Photomicrograph of a urine filtration membrane, 4× objective.
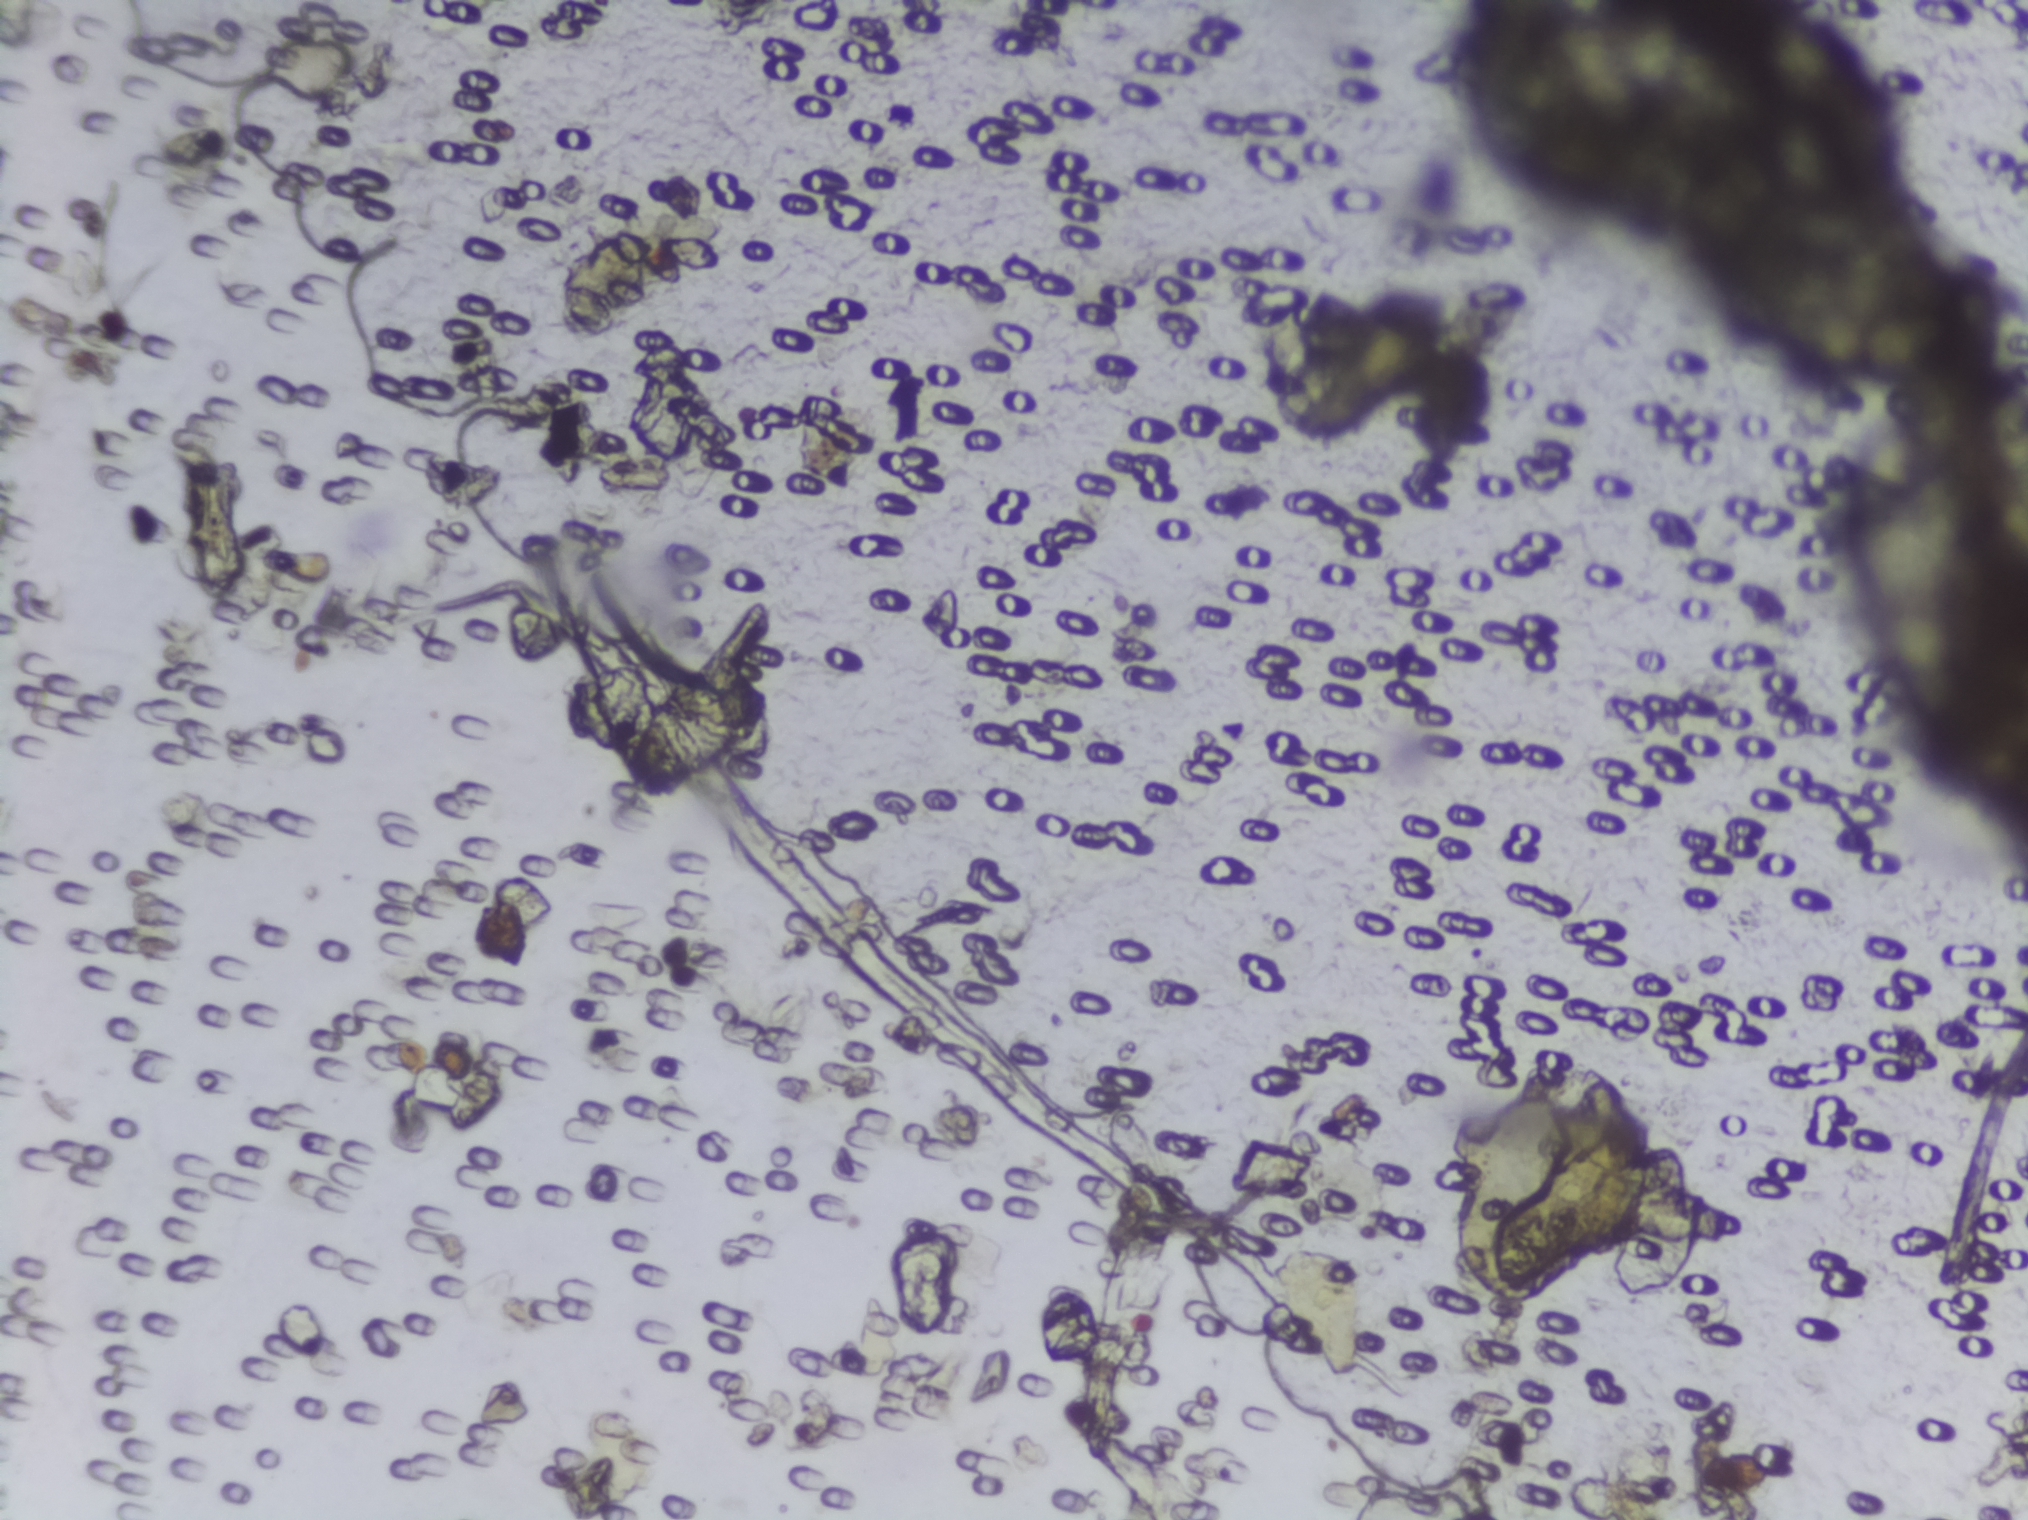
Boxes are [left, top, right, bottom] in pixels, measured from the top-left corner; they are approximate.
No Schistosoma egg is outlined in this image's expert annotation.